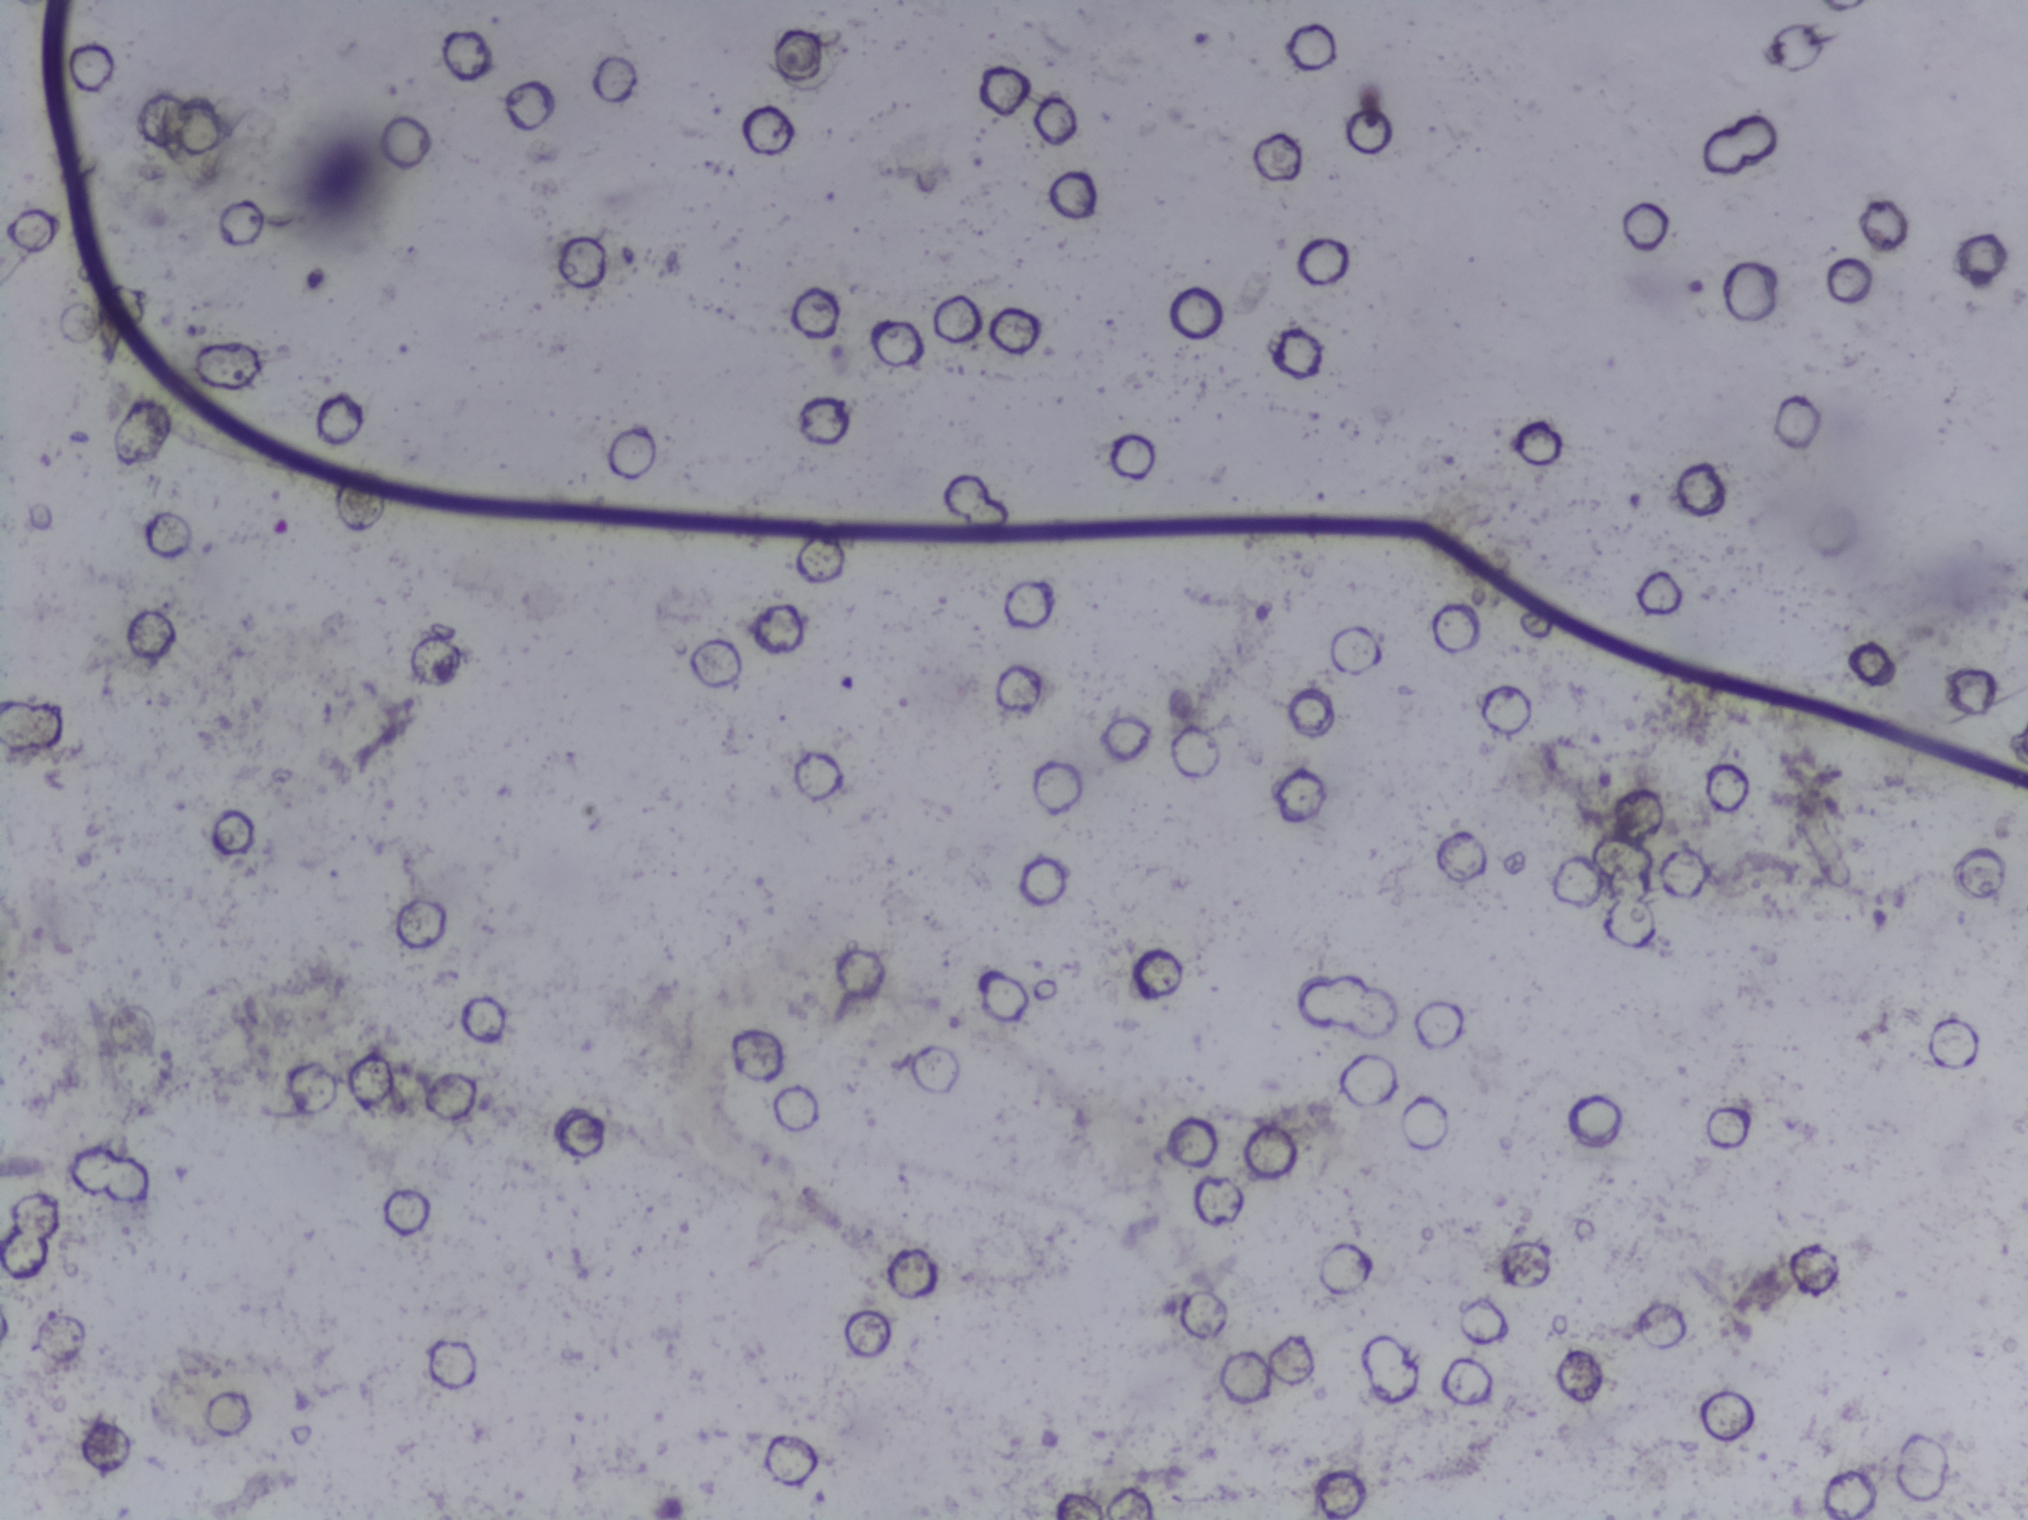
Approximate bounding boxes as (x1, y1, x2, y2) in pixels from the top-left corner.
The expert annotation marks no Schistosoma egg in this field of view.
Microscope photograph (4× objective) of a membrane that a urine sample was filtered through. Field of view: about 1.5 mm wide and 1.1 mm high.